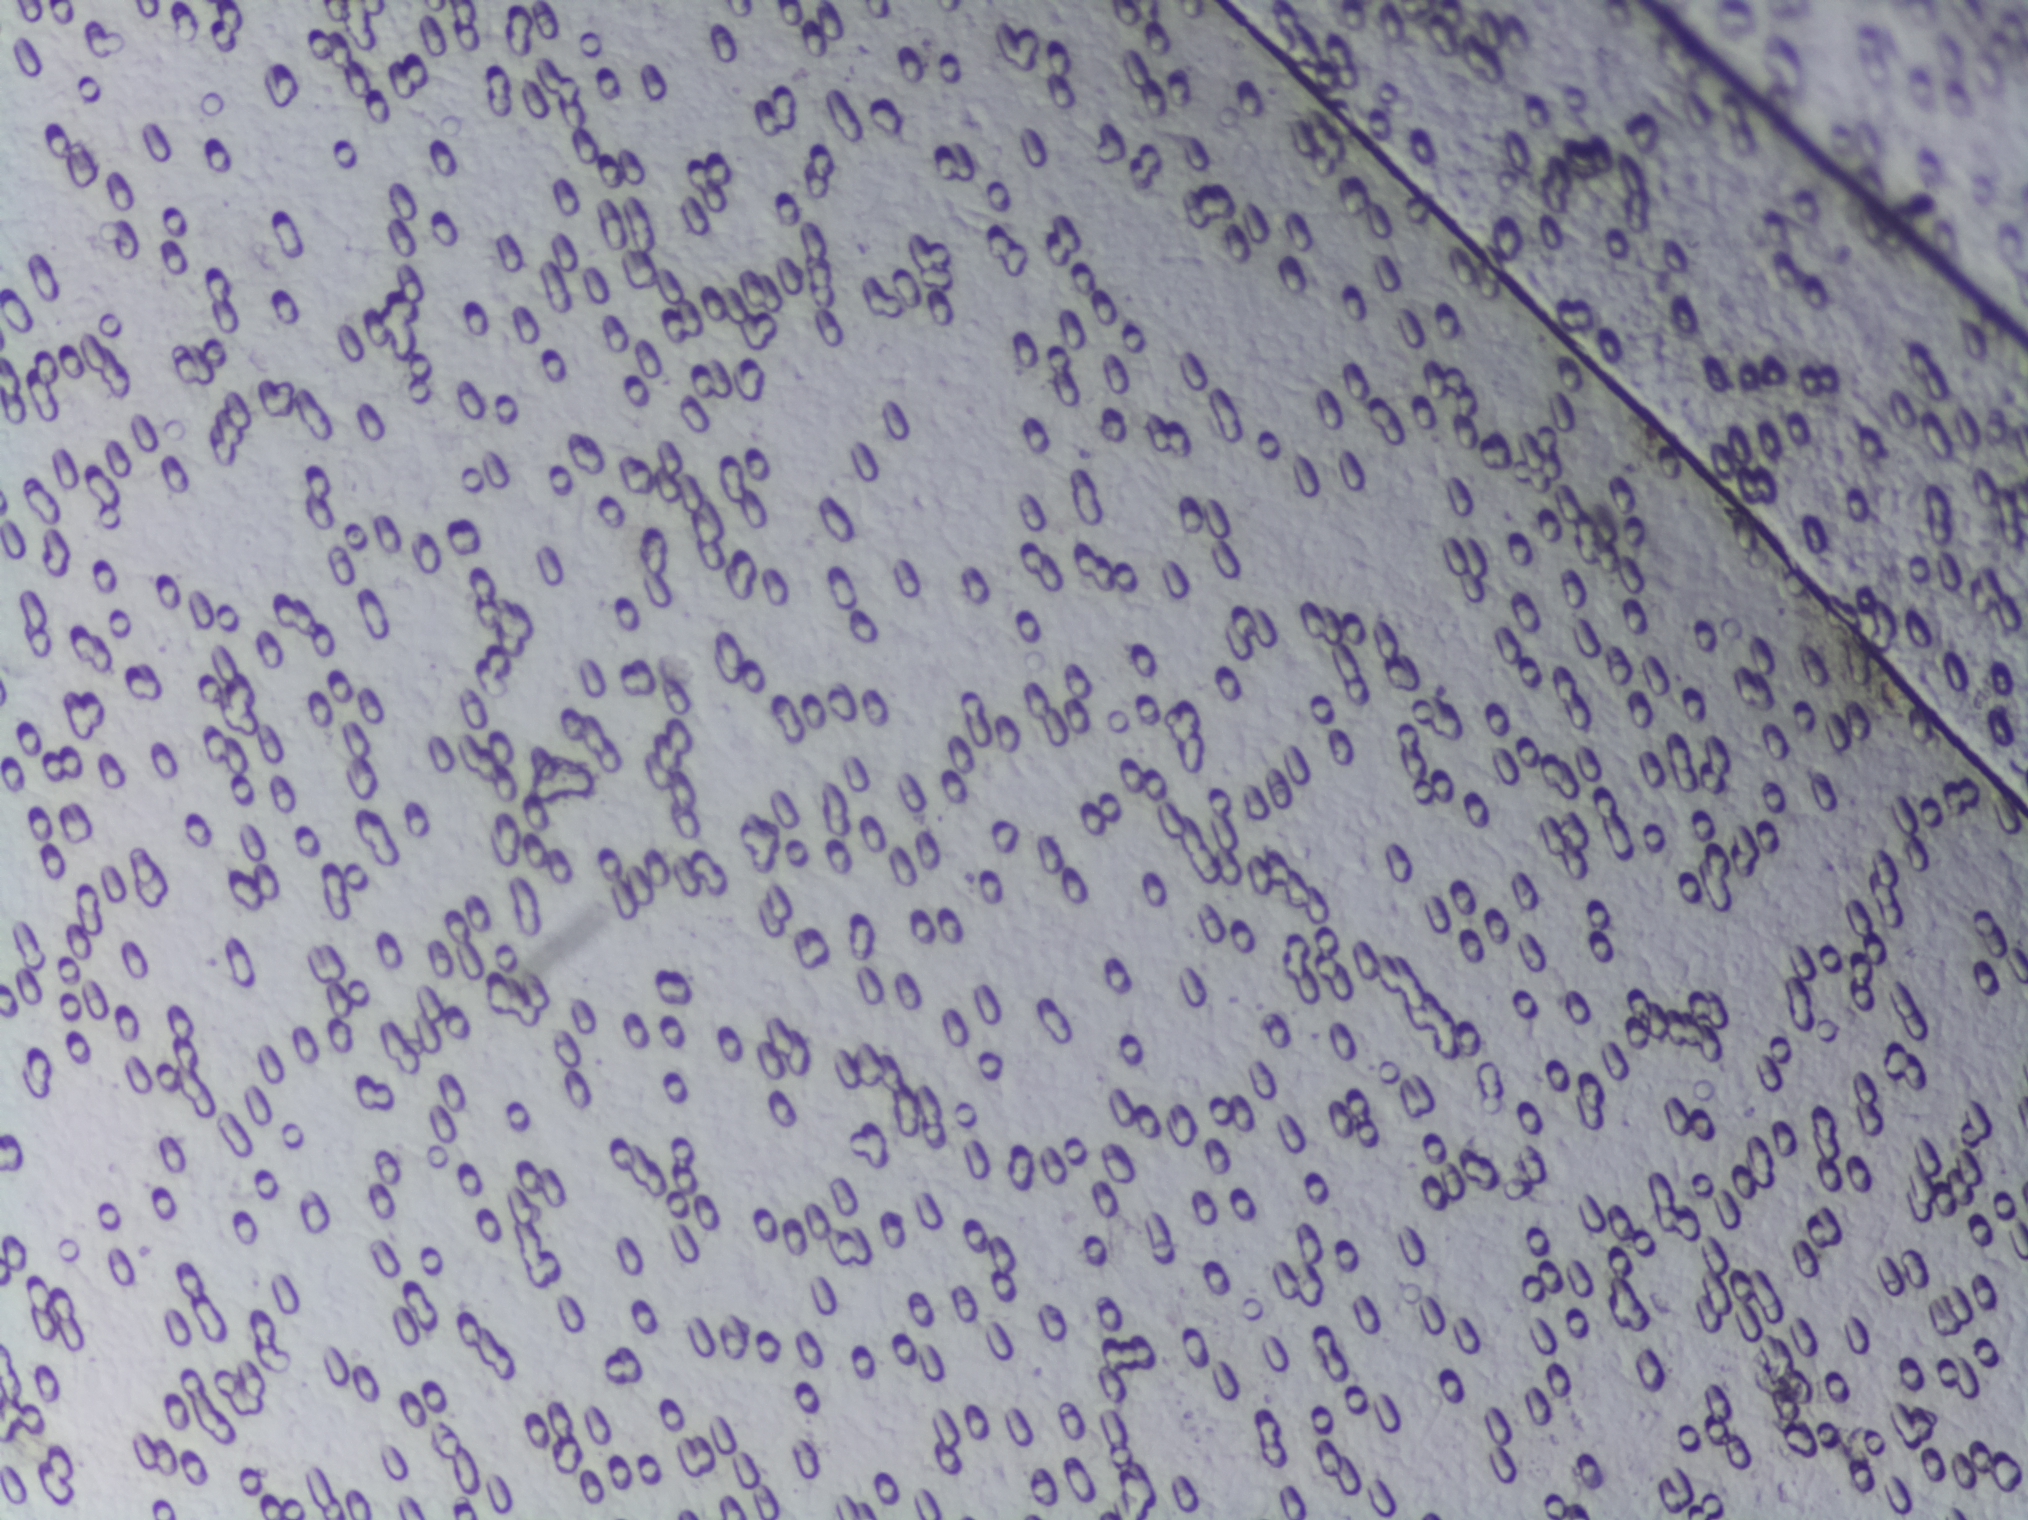
One field of view of a urine filter membrane, 4× objective, 2028 × 1520 pixels. Field of view: about 1.5 mm wide and 1.1 mm high.
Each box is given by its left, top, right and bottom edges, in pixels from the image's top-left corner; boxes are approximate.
The expert annotation marks no Schistosoma egg in this field of view.